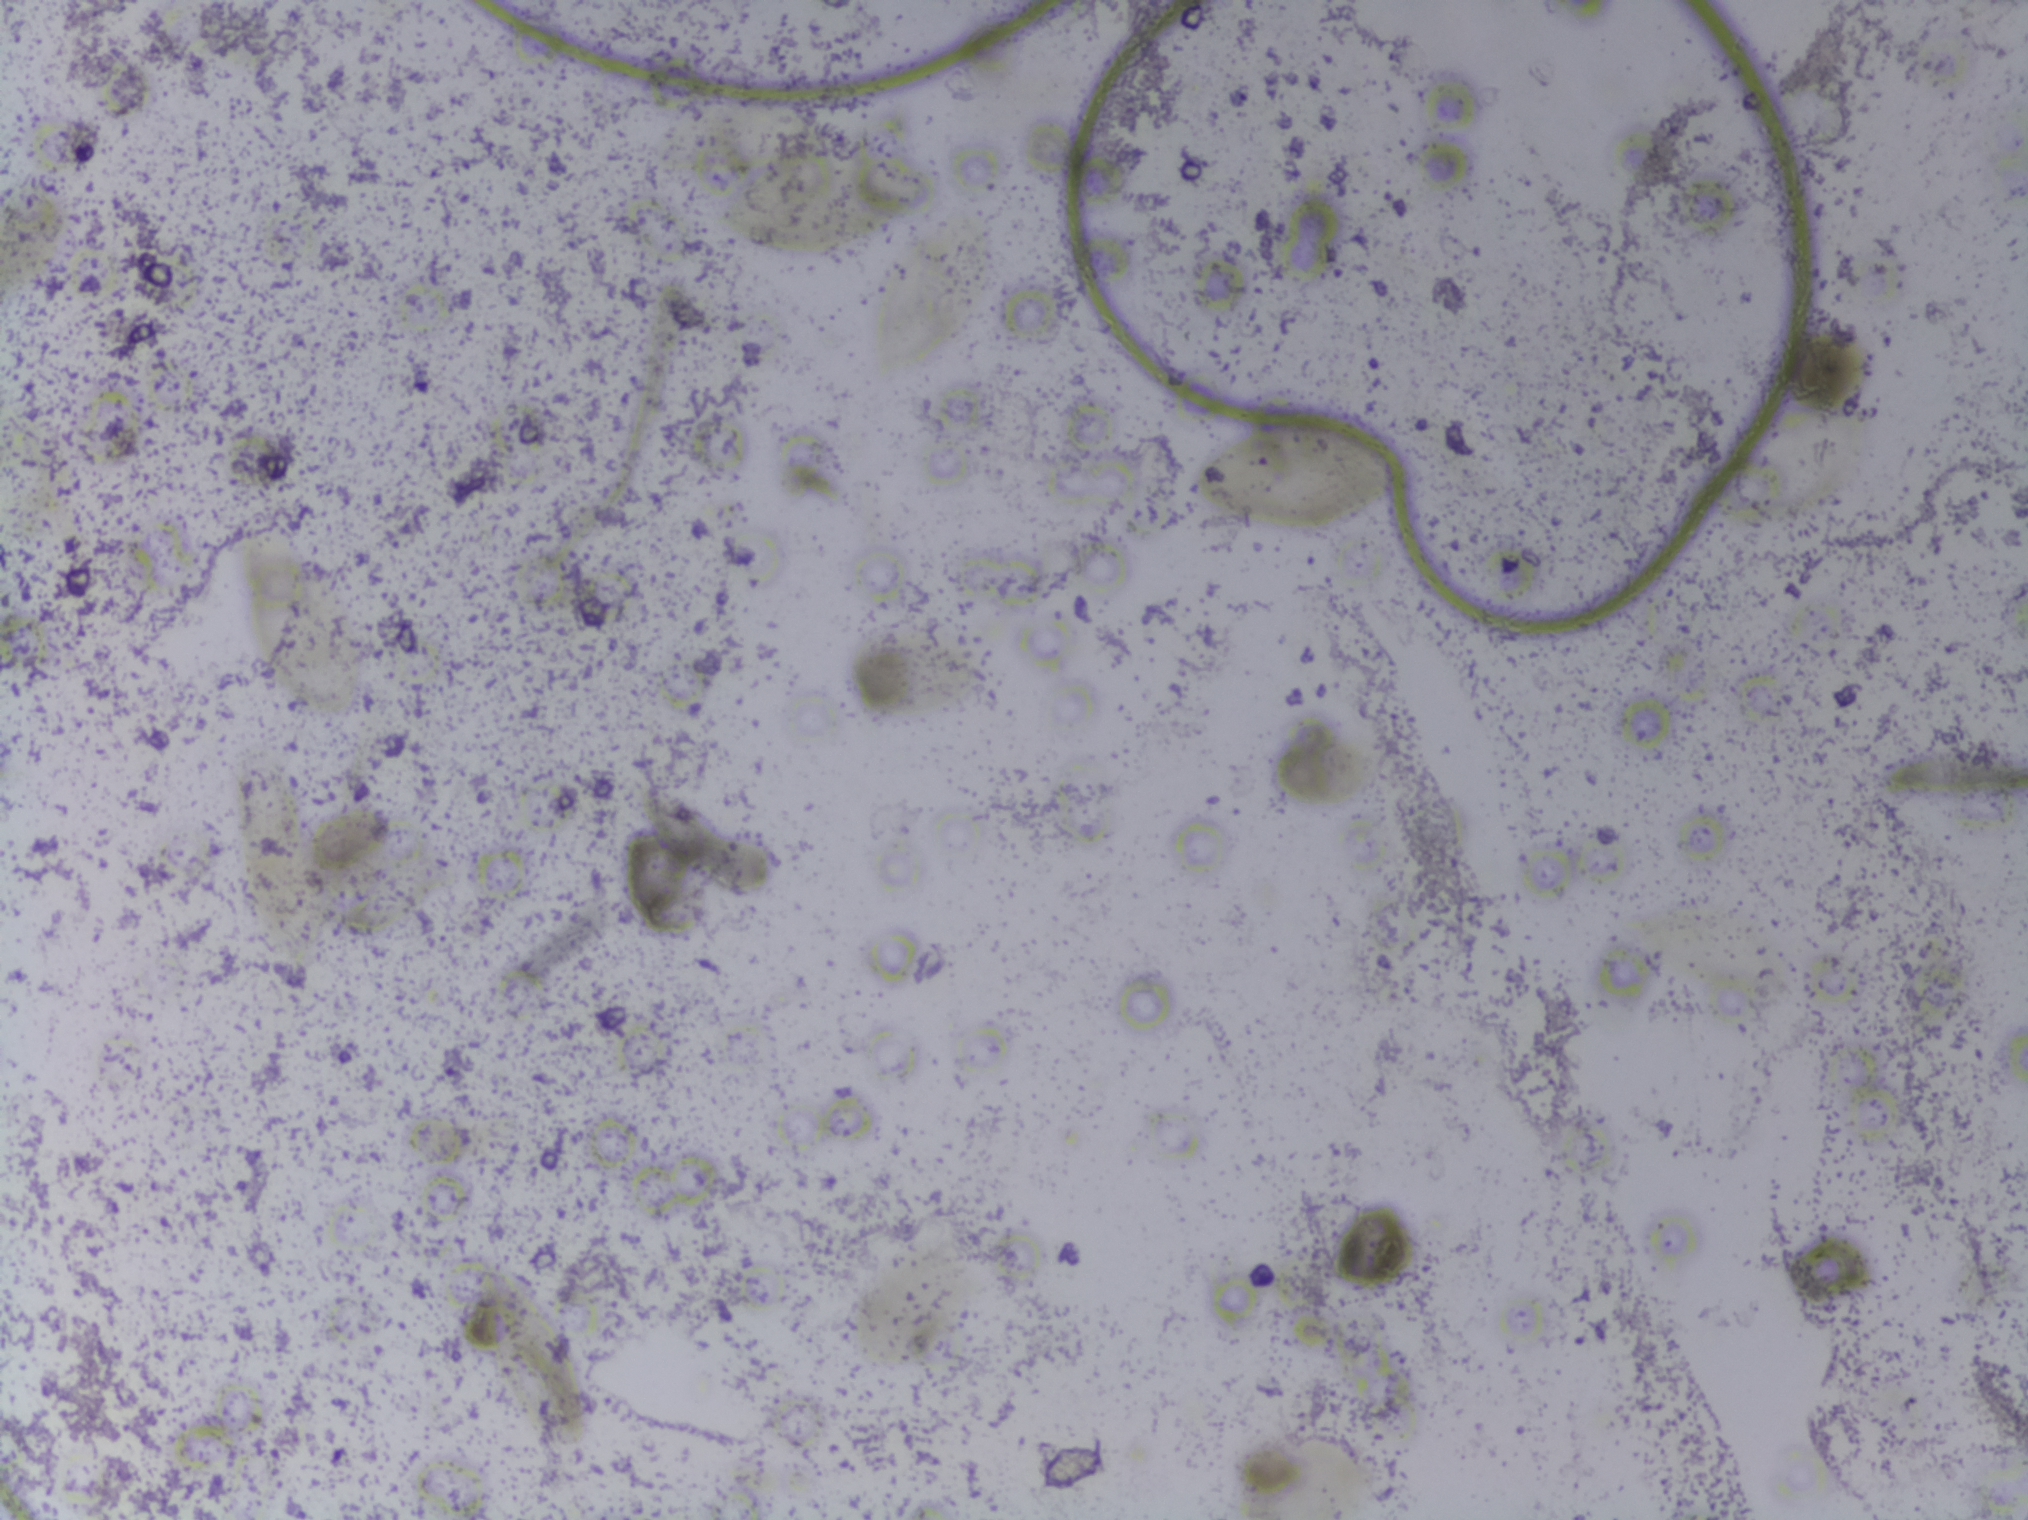
Photograph from an automated digital microscope: urine filter membrane, 4× objective.
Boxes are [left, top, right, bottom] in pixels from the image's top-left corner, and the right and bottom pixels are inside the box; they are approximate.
The expert annotation outlines no Schistosoma egg in this image.